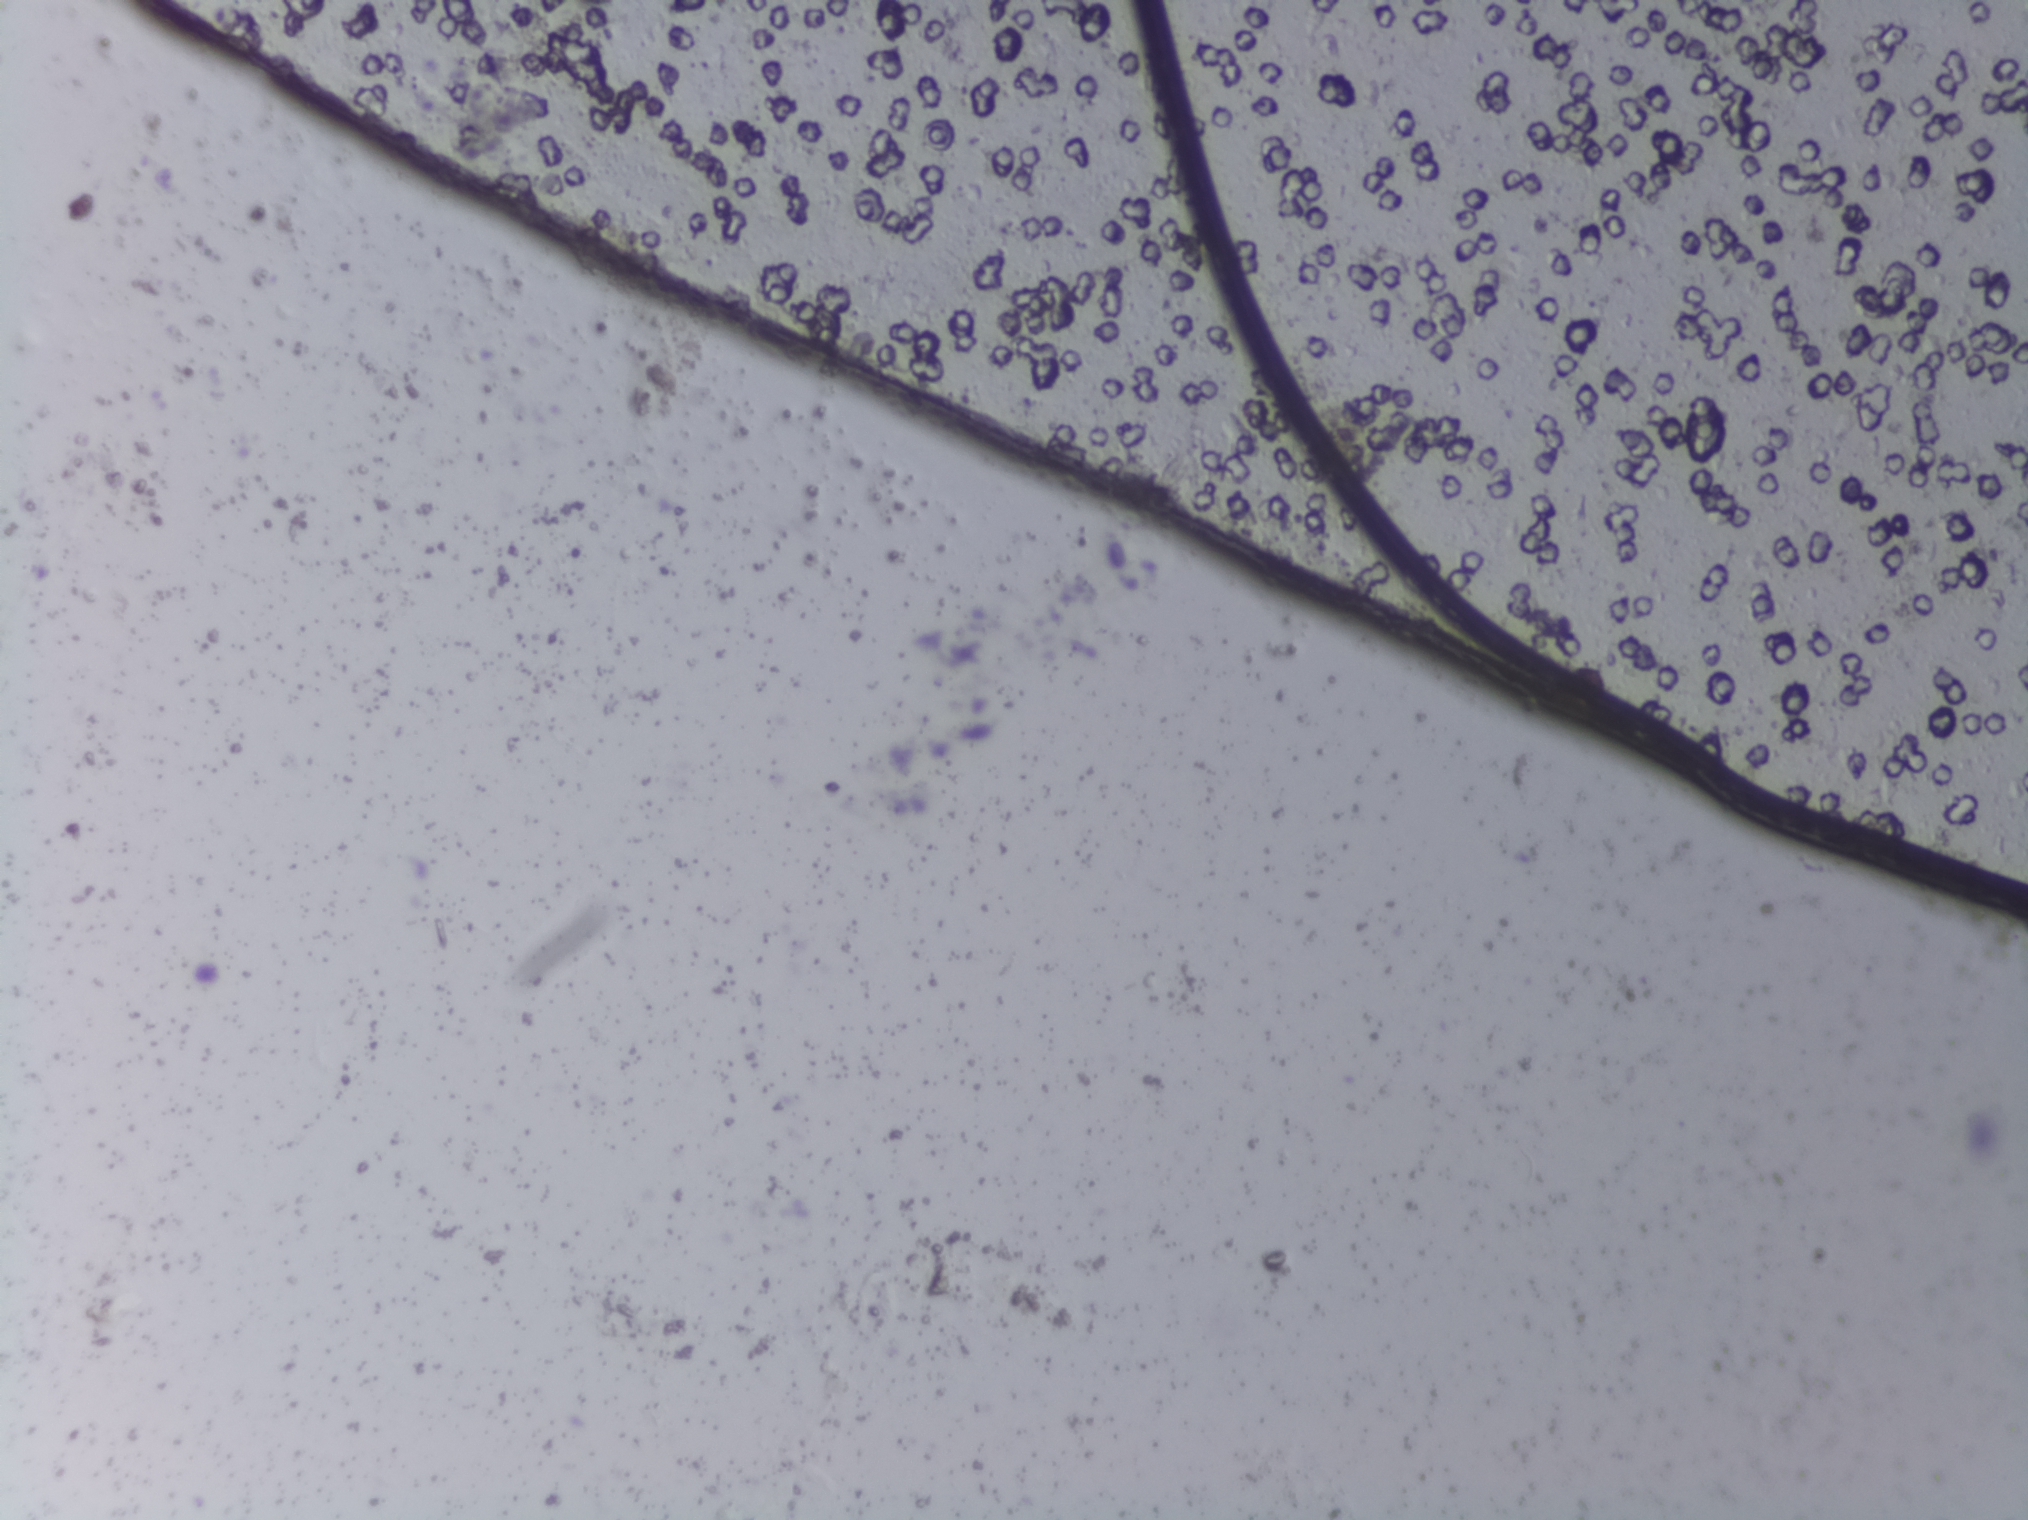
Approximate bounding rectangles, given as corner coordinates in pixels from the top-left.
The expert annotation outlines no Schistosoma egg in this image.
Urine filter membrane photographed through a 4× microscope objective.